One field of view of a urine filter membrane, 4× objective, 2028 × 1520 pixels.
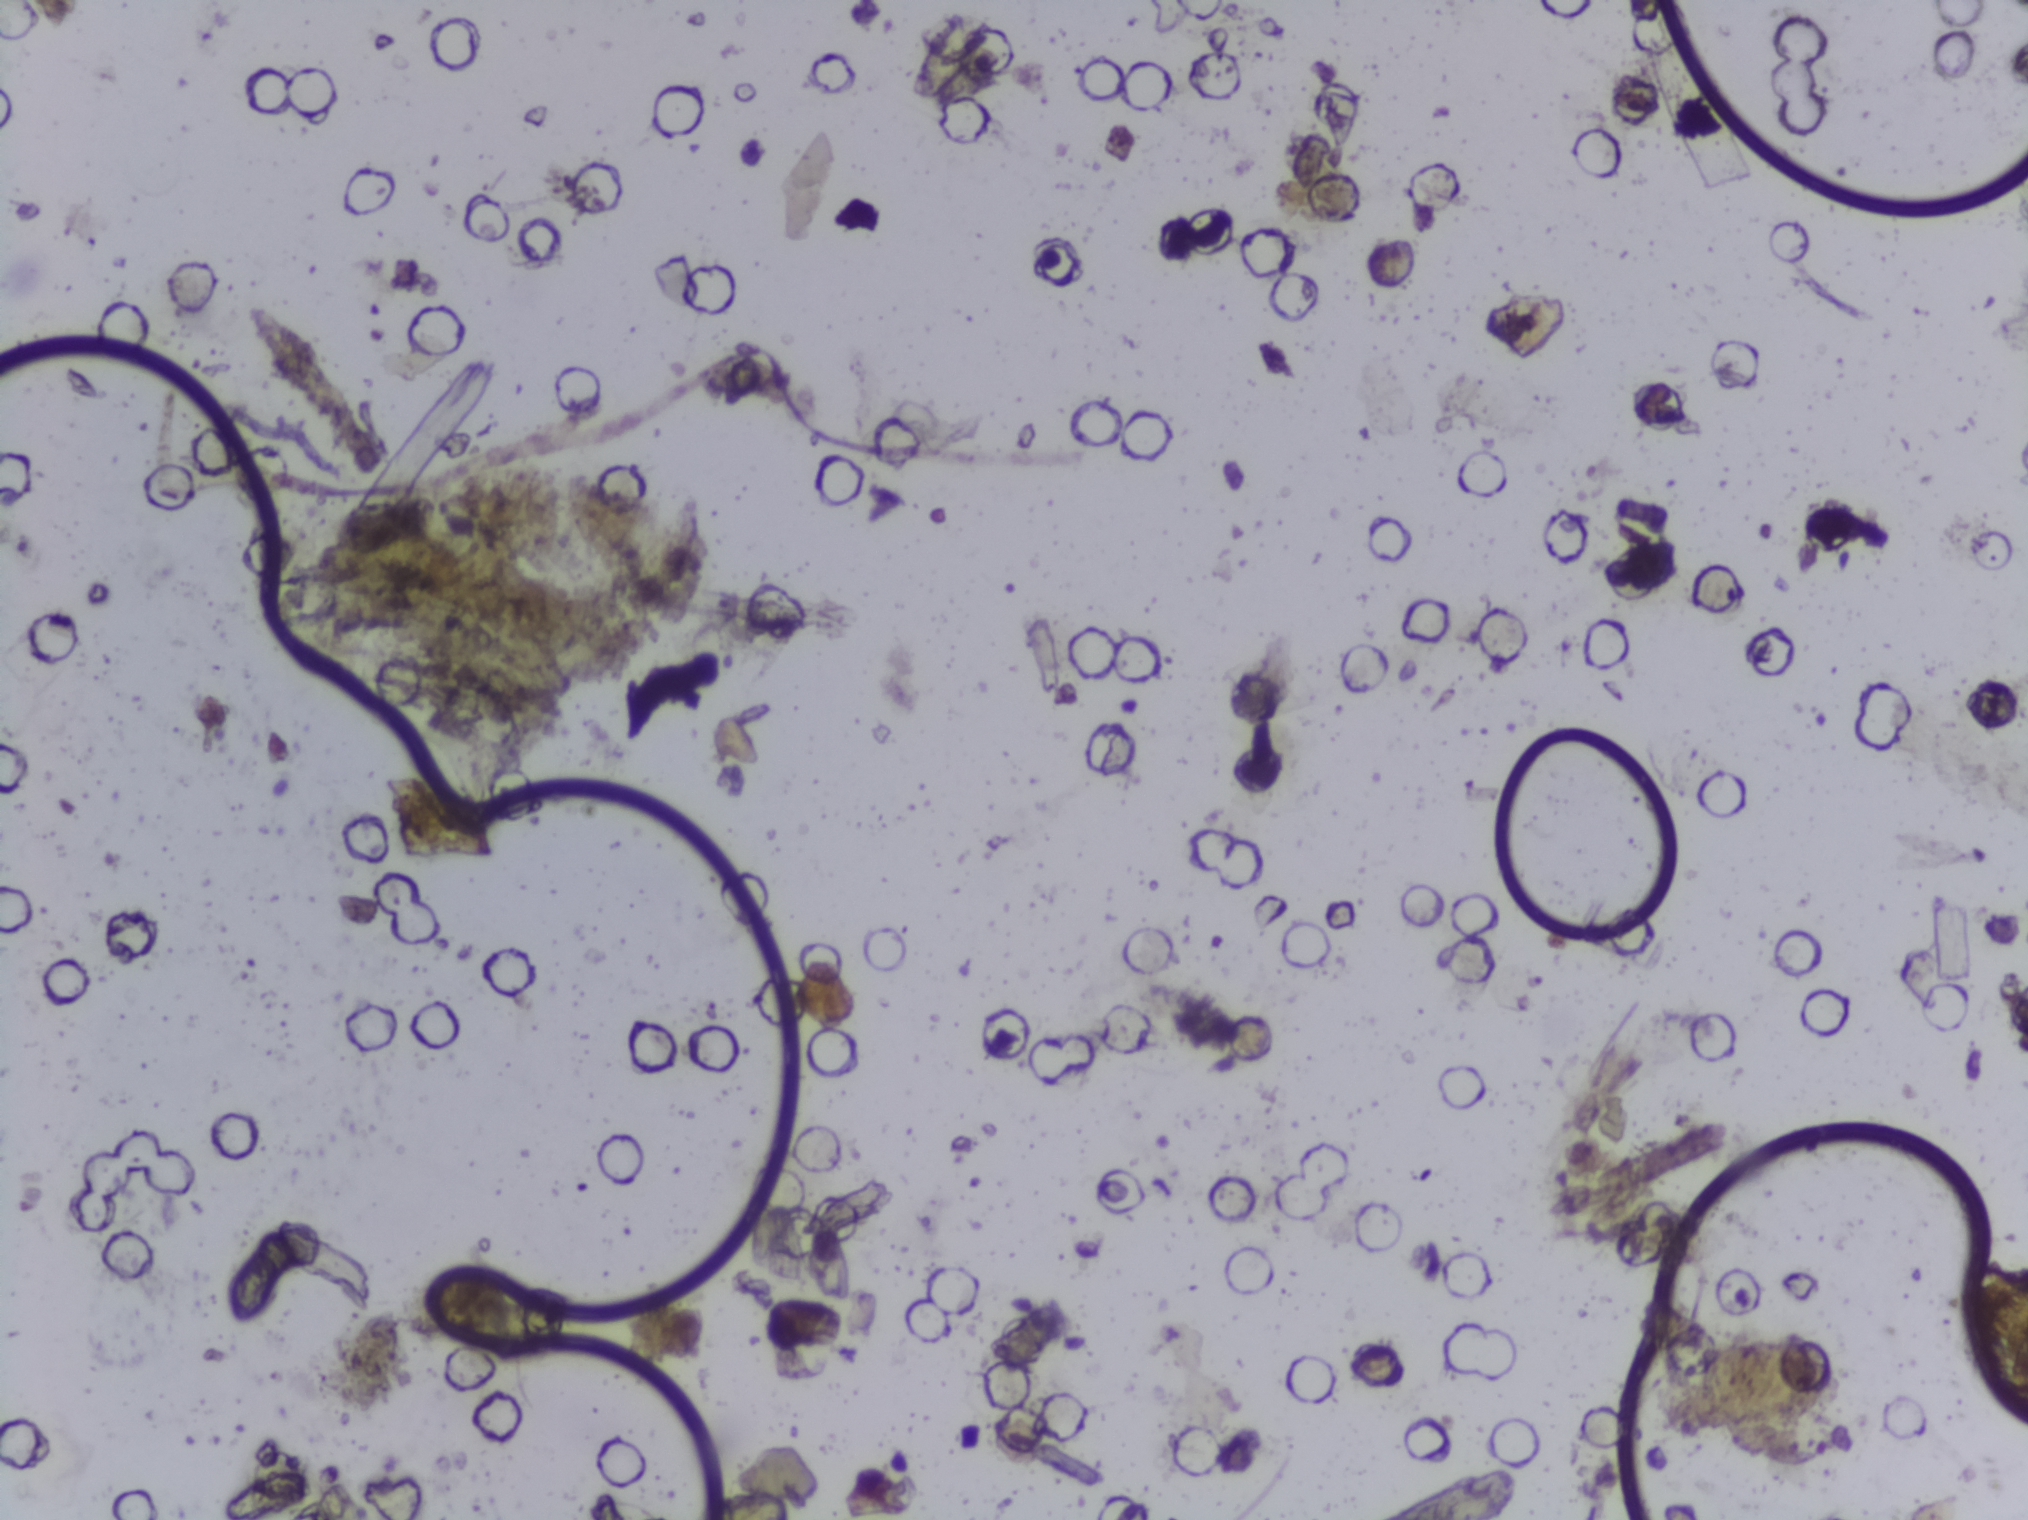
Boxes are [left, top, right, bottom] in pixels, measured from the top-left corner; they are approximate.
Schistosoma eggs: none outlined.